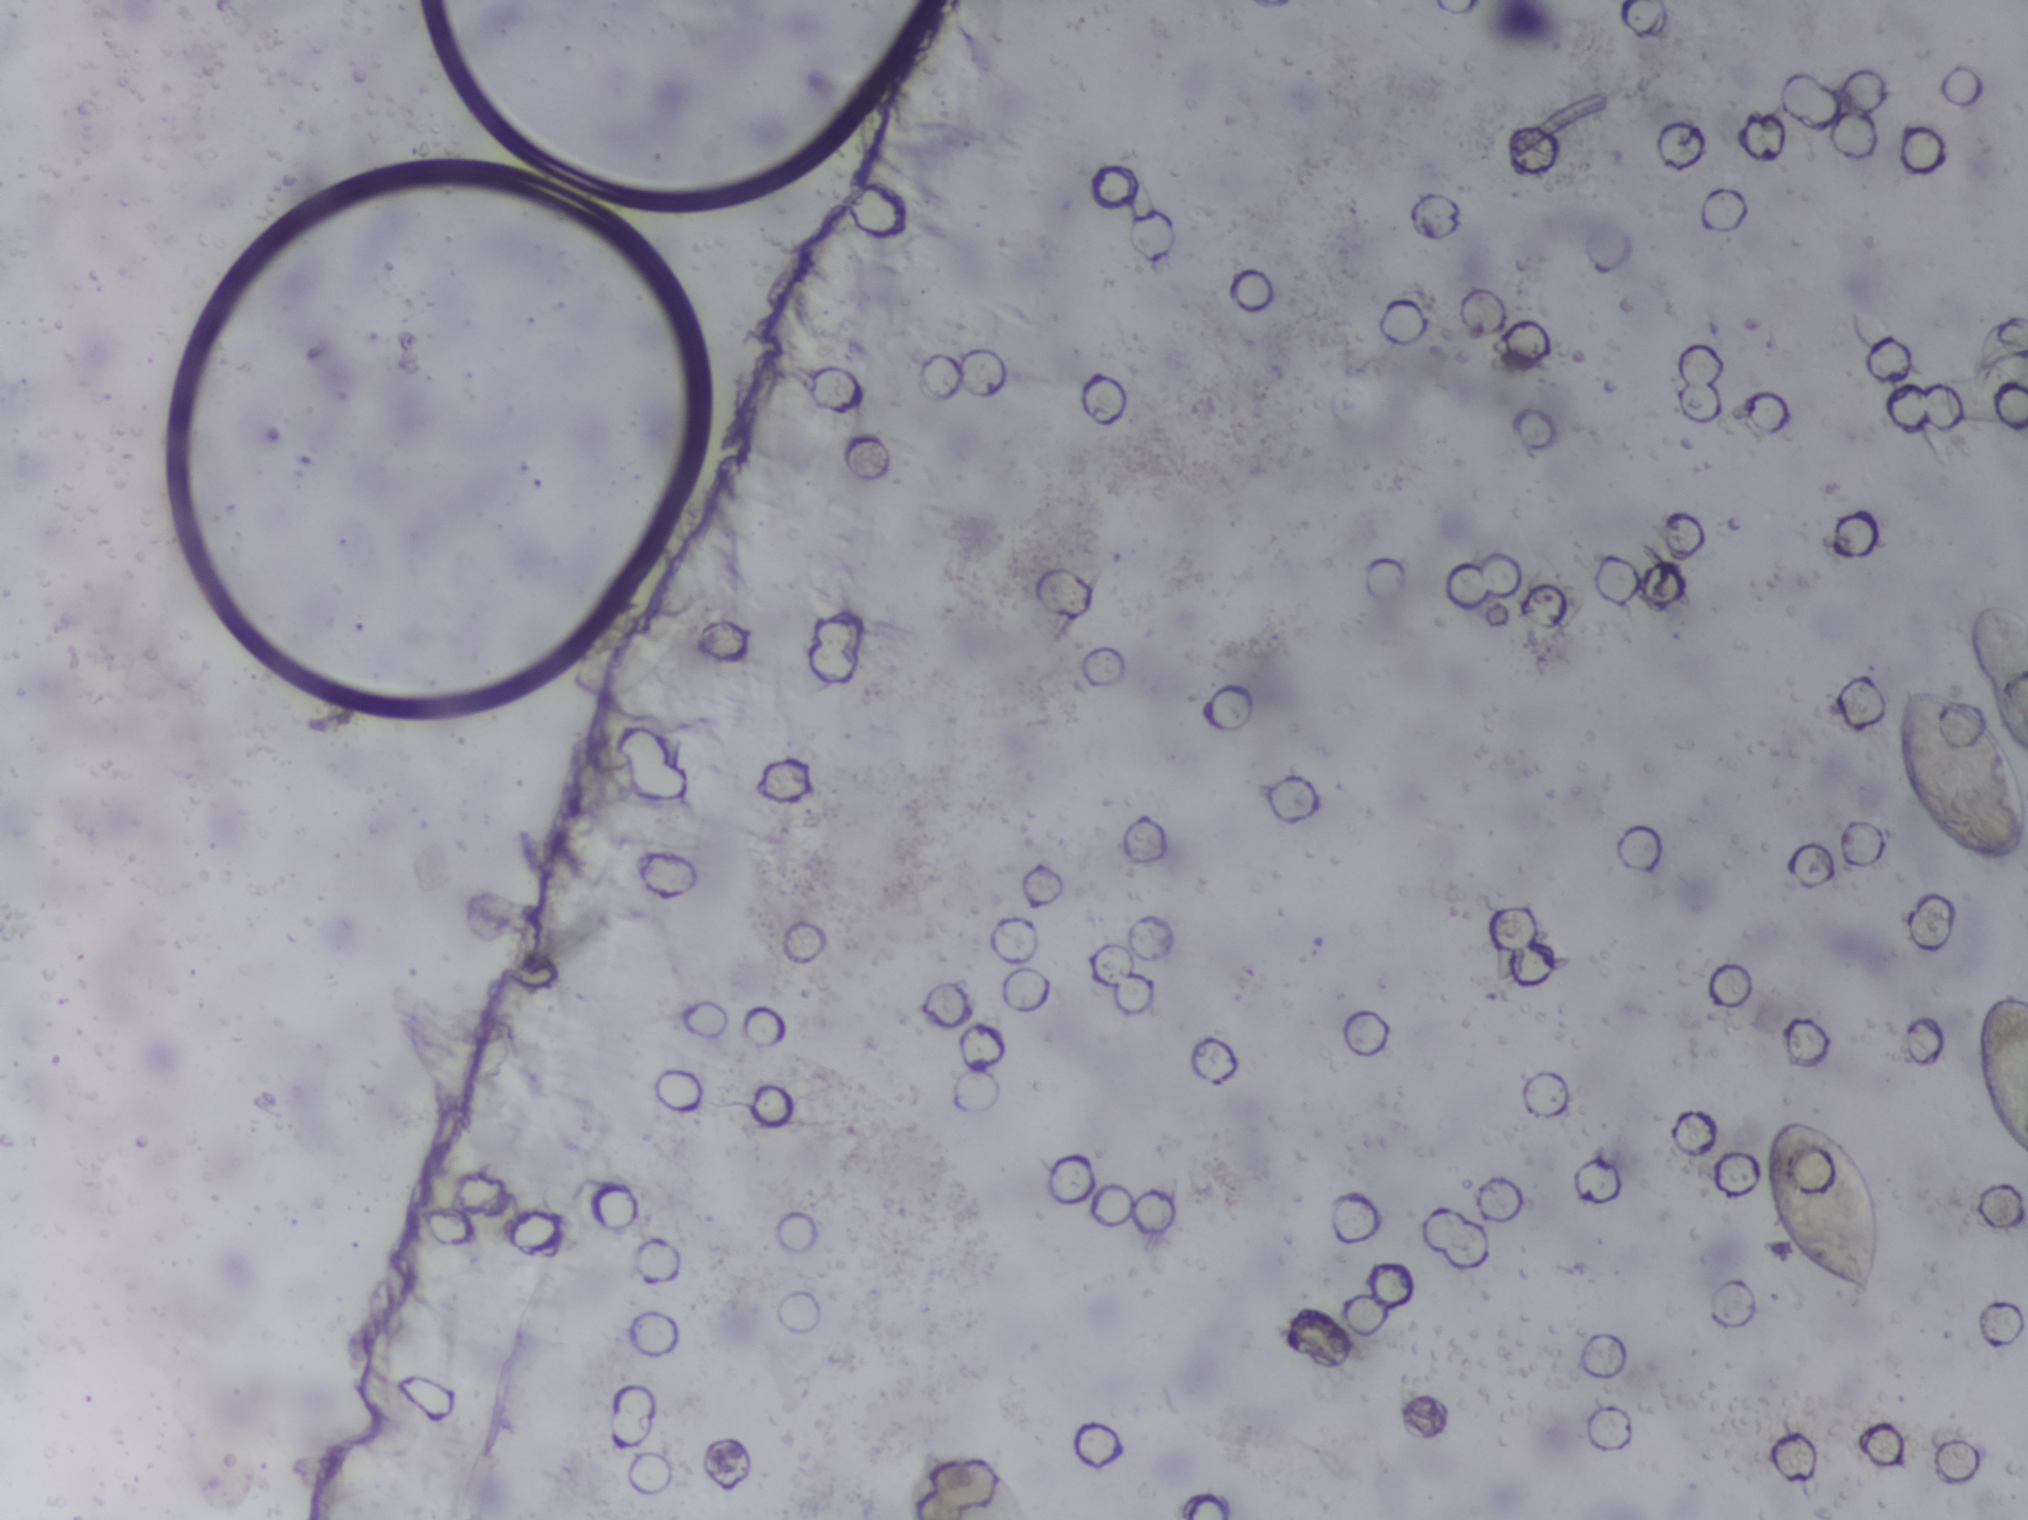
Urine filter membrane photographed through a 4× microscope objective.
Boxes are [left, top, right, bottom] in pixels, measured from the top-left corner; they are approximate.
Schistosoma eggs are outlined in the expert annotation at [1763, 1113, 1886, 1304]; [1893, 684, 2027, 869] (reaching the right edge of the frame); [1967, 600, 2027, 759] (reaching the right edge of the frame); [1969, 986, 2027, 1155] (reaching the right edge of the frame) (left to right). An outlined area can hold more than one egg.